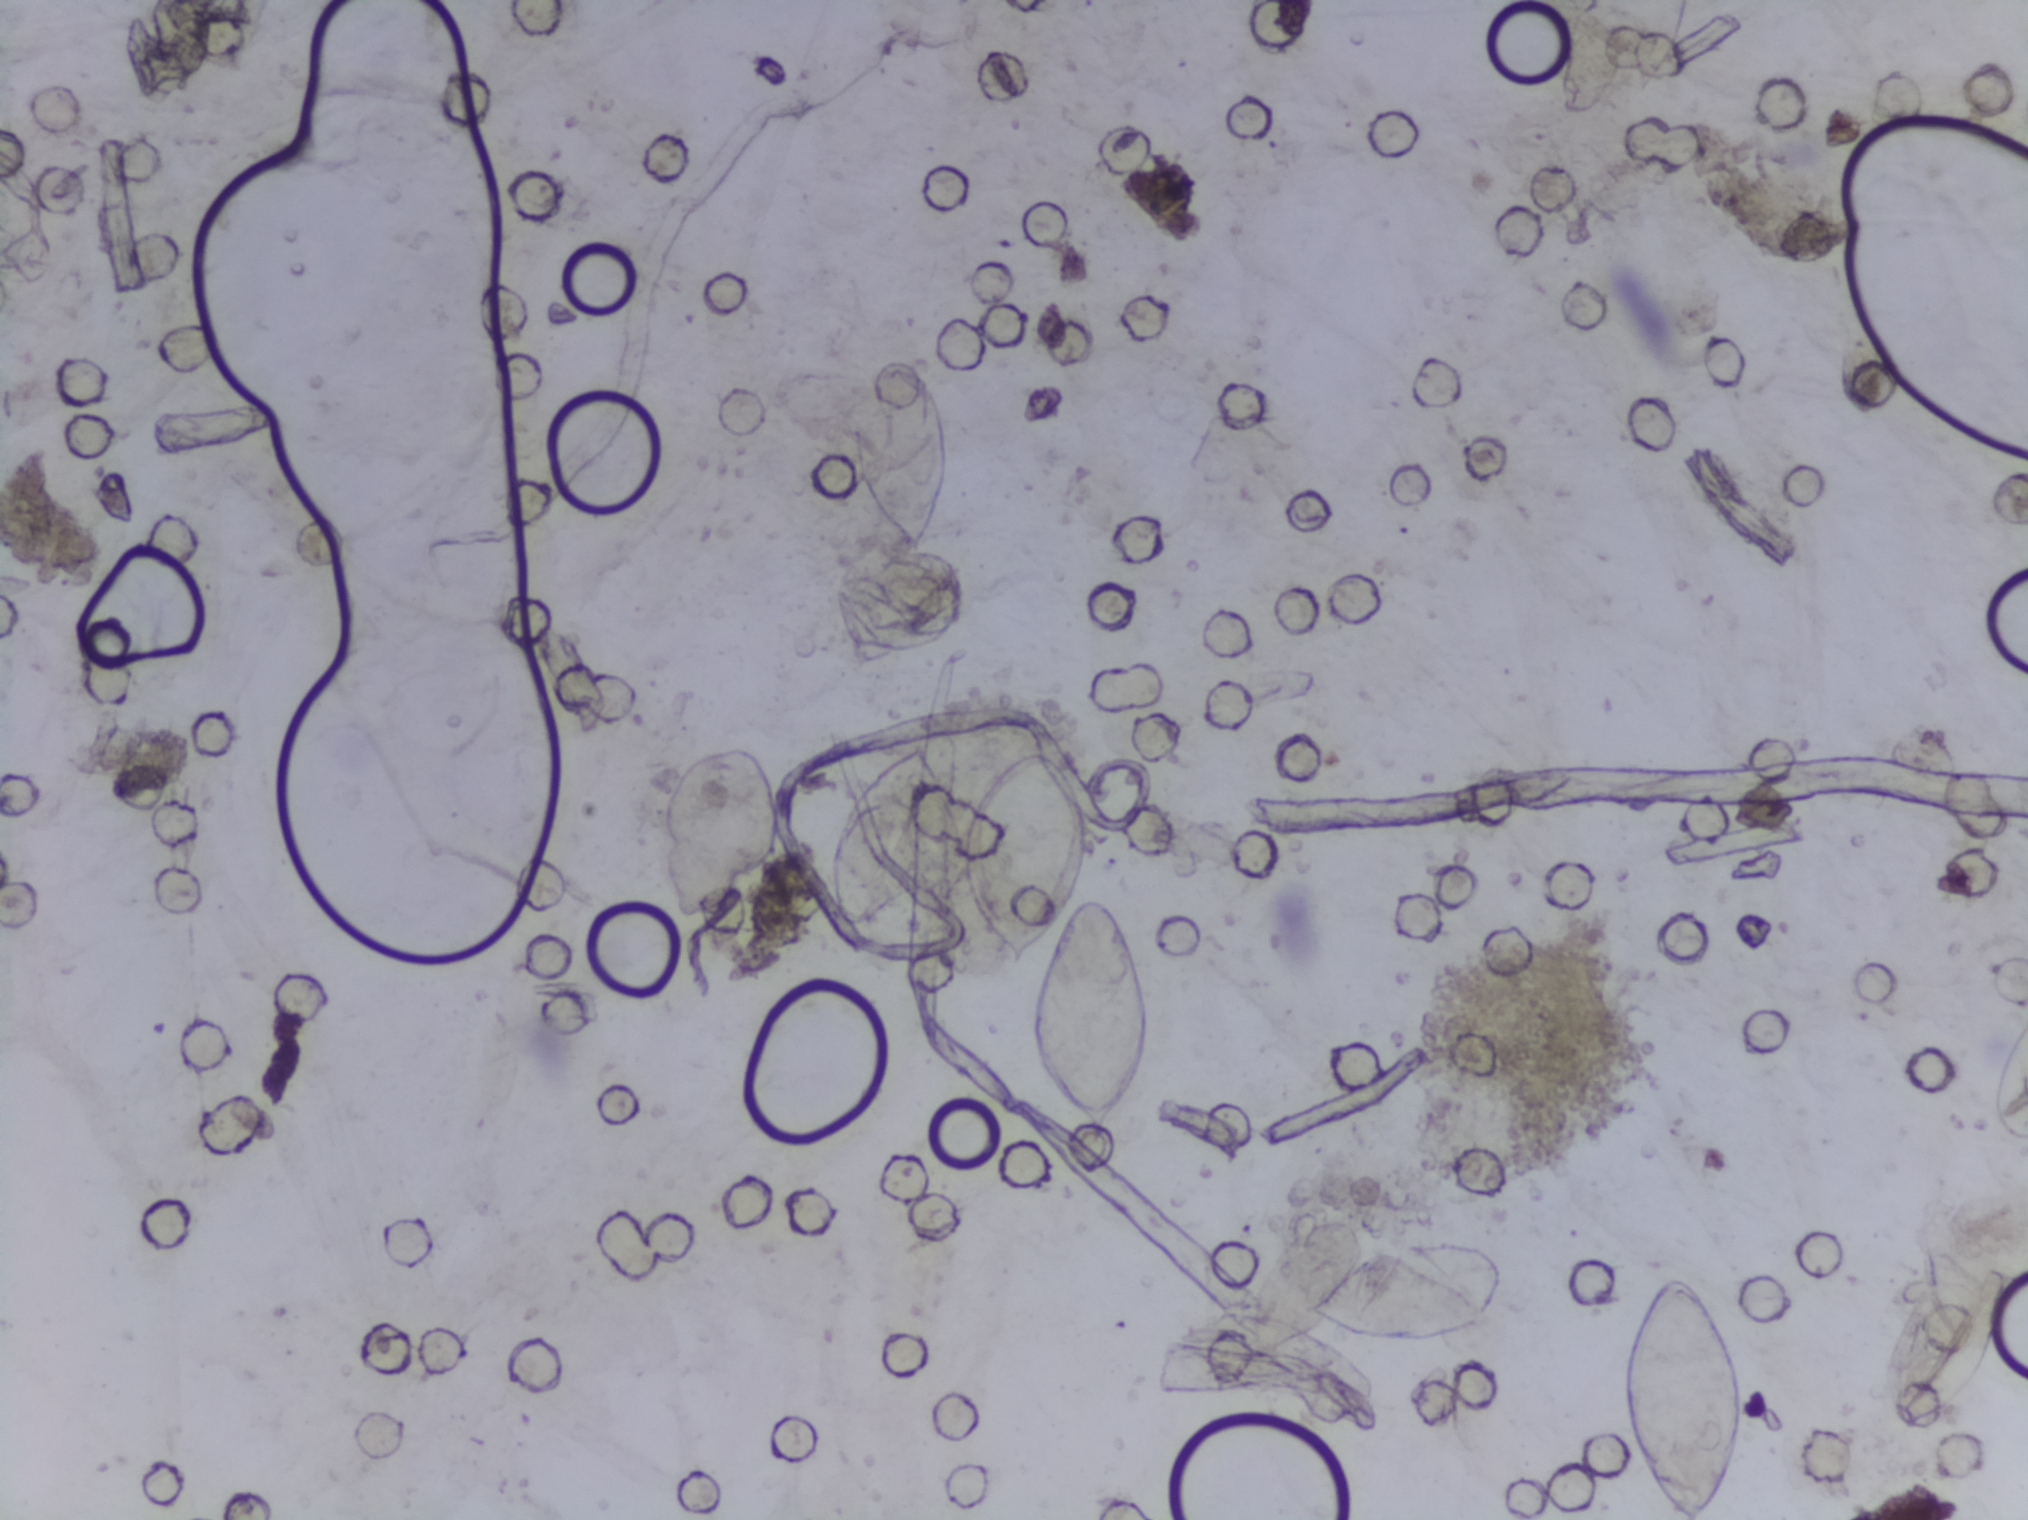
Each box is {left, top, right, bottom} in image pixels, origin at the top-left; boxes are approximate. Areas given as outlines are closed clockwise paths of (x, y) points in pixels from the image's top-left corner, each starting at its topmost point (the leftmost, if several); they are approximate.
Schistosoma egg areas, outlined: box {662, 741, 789, 923}; outline (916, 745), (945, 768), (960, 826), (981, 786), (1010, 757), (1033, 750), (1061, 753), (1079, 778), (1091, 827), (1080, 893), (1104, 897), (1121, 911), (1153, 1004), (1153, 1033), (1135, 1090), (1111, 1117), (1104, 1139), (1097, 1140), (1081, 1114), (1069, 1111), (1043, 1082), (1032, 1056), (1026, 1007), (1046, 940), (1019, 968), (981, 927), (971, 911), (959, 829), (946, 857), (928, 868), (877, 927), (851, 930), (838, 920), (831, 905), (830, 858), (840, 818), (860, 791) (eggs clustered together); box {843, 358, 947, 555}; box {1304, 1236, 1508, 1344}; box {1614, 1275, 1746, 1519} (reaching the bottom edge of the frame); box {1891, 1265, 2006, 1425}. A single outlined area may contain several eggs. A marked egg may occasionally be S. mansoni rather than S. haematobium.
One field of view of a urine filter membrane, 4× objective, 2028 × 1520 pixels.